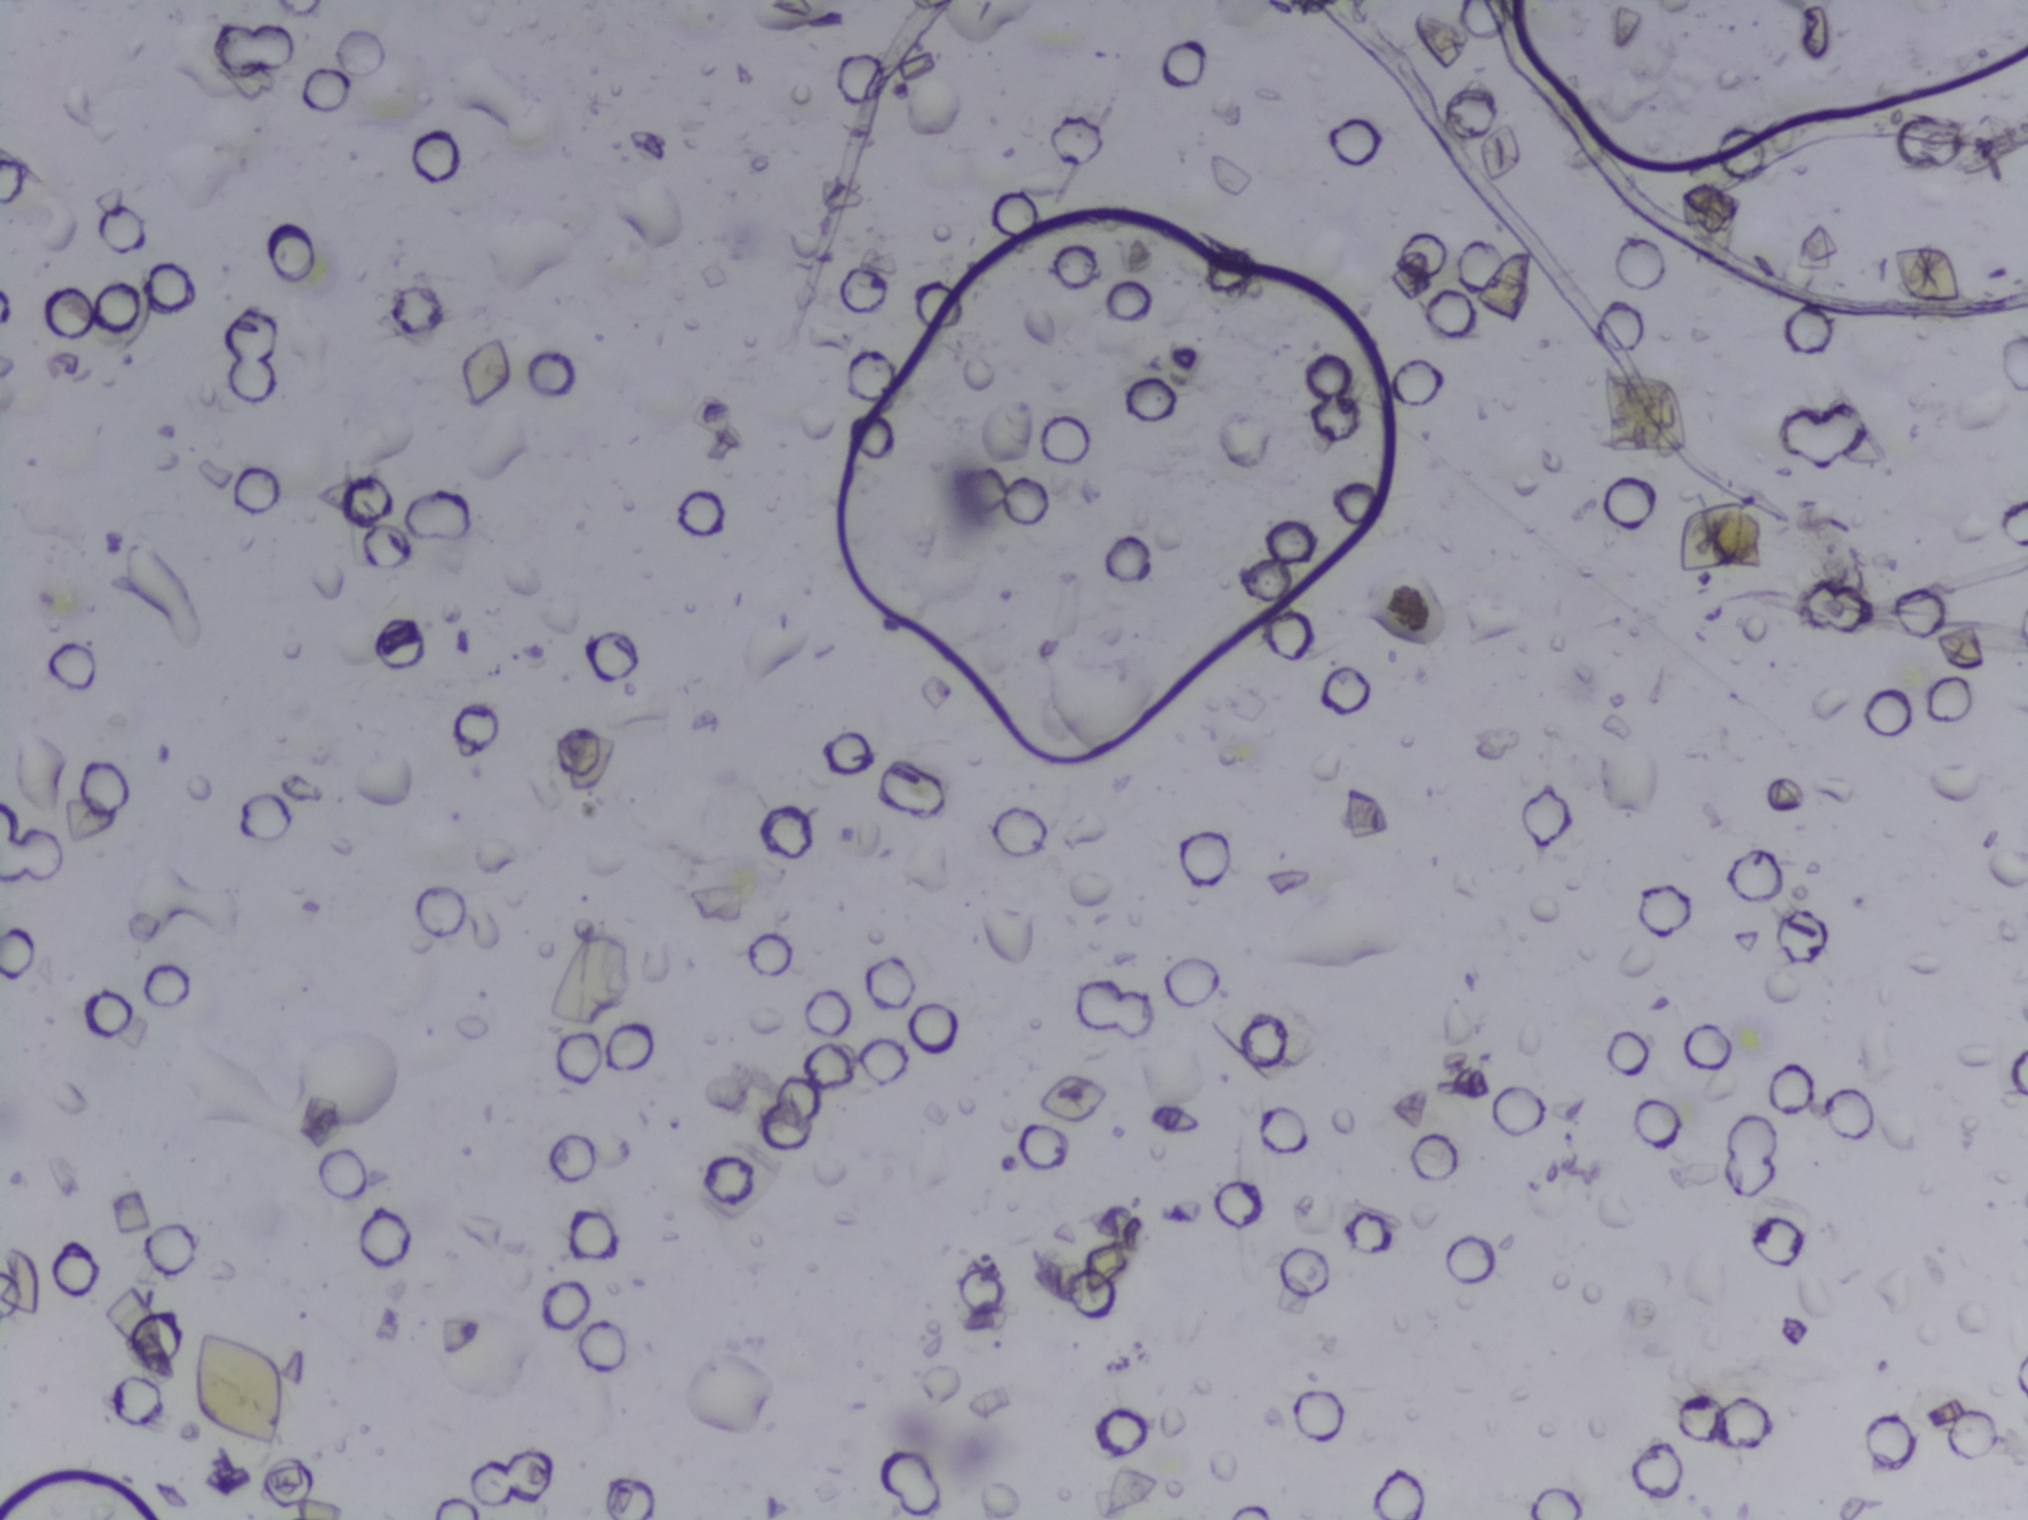
Urine filter membrane photographed through a 4× microscope objective.
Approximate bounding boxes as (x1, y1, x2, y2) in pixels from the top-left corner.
No area of this image was outlined as a Schistosoma egg.